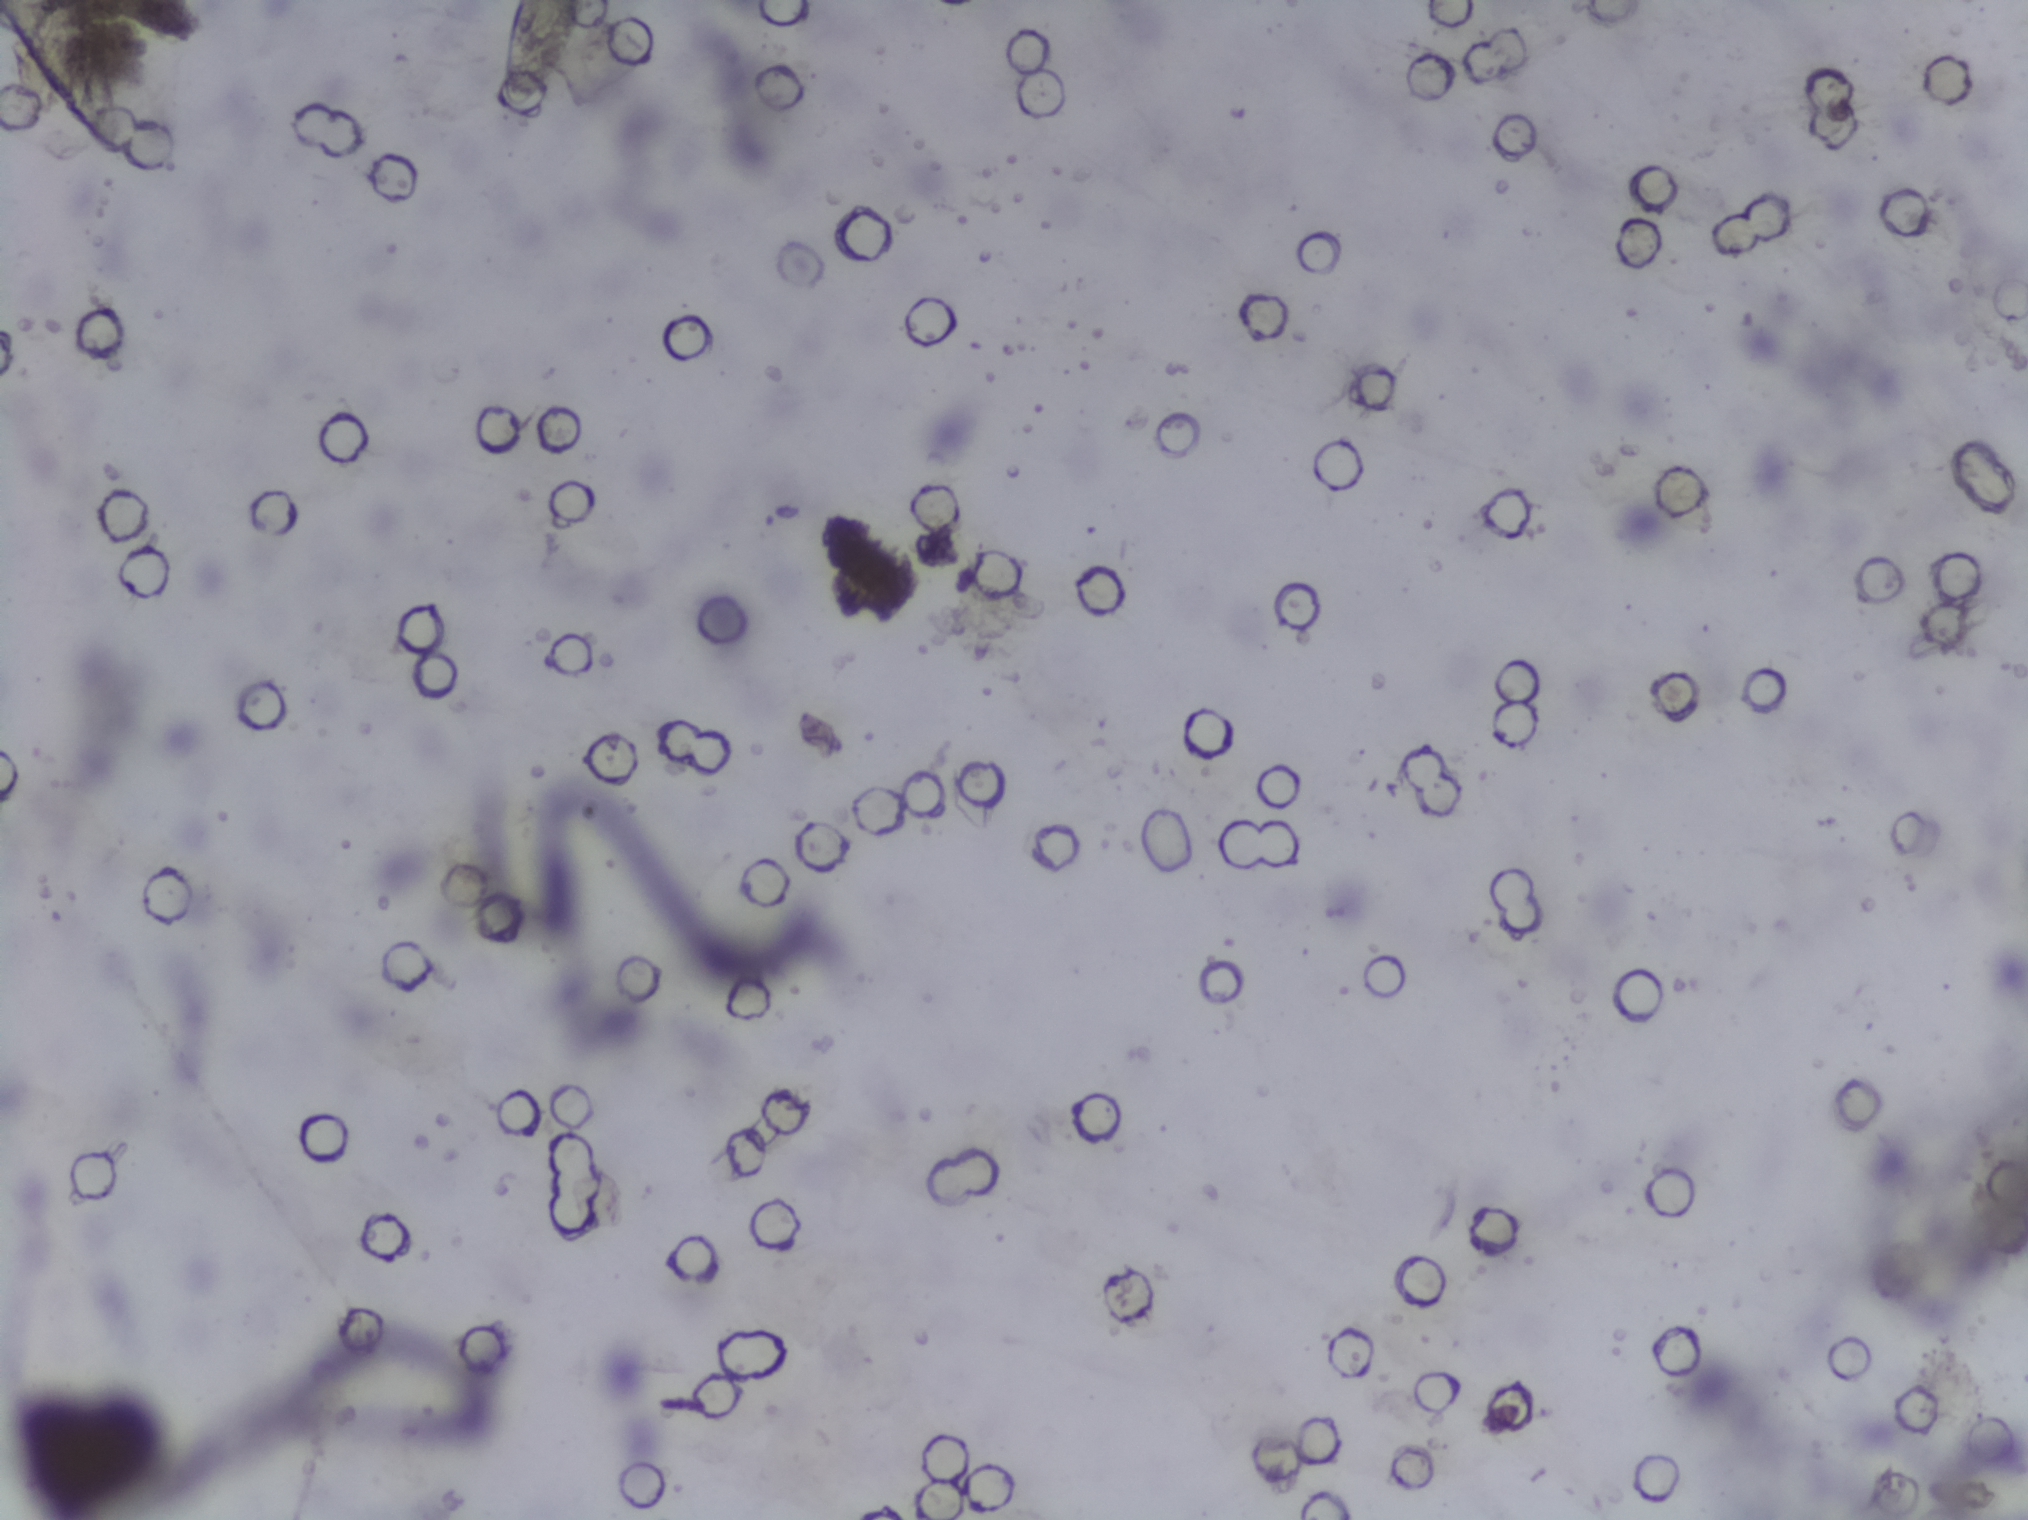
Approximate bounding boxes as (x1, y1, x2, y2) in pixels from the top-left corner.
Schistosoma eggs are outlined in one area of this image: (494, 0, 589, 106) (reaching the top edge of the frame). About 0.2% of the image's pixels are marked (the marked pixels themselves, not the box around them). An outlined area can hold more than one egg.
Photomicrograph of a urine filtration membrane, 4× objective.